One field of view of a urine filter membrane, 4× objective, 2028 × 1520 pixels. The field of view is about 1.5 mm × 1.1 mm.
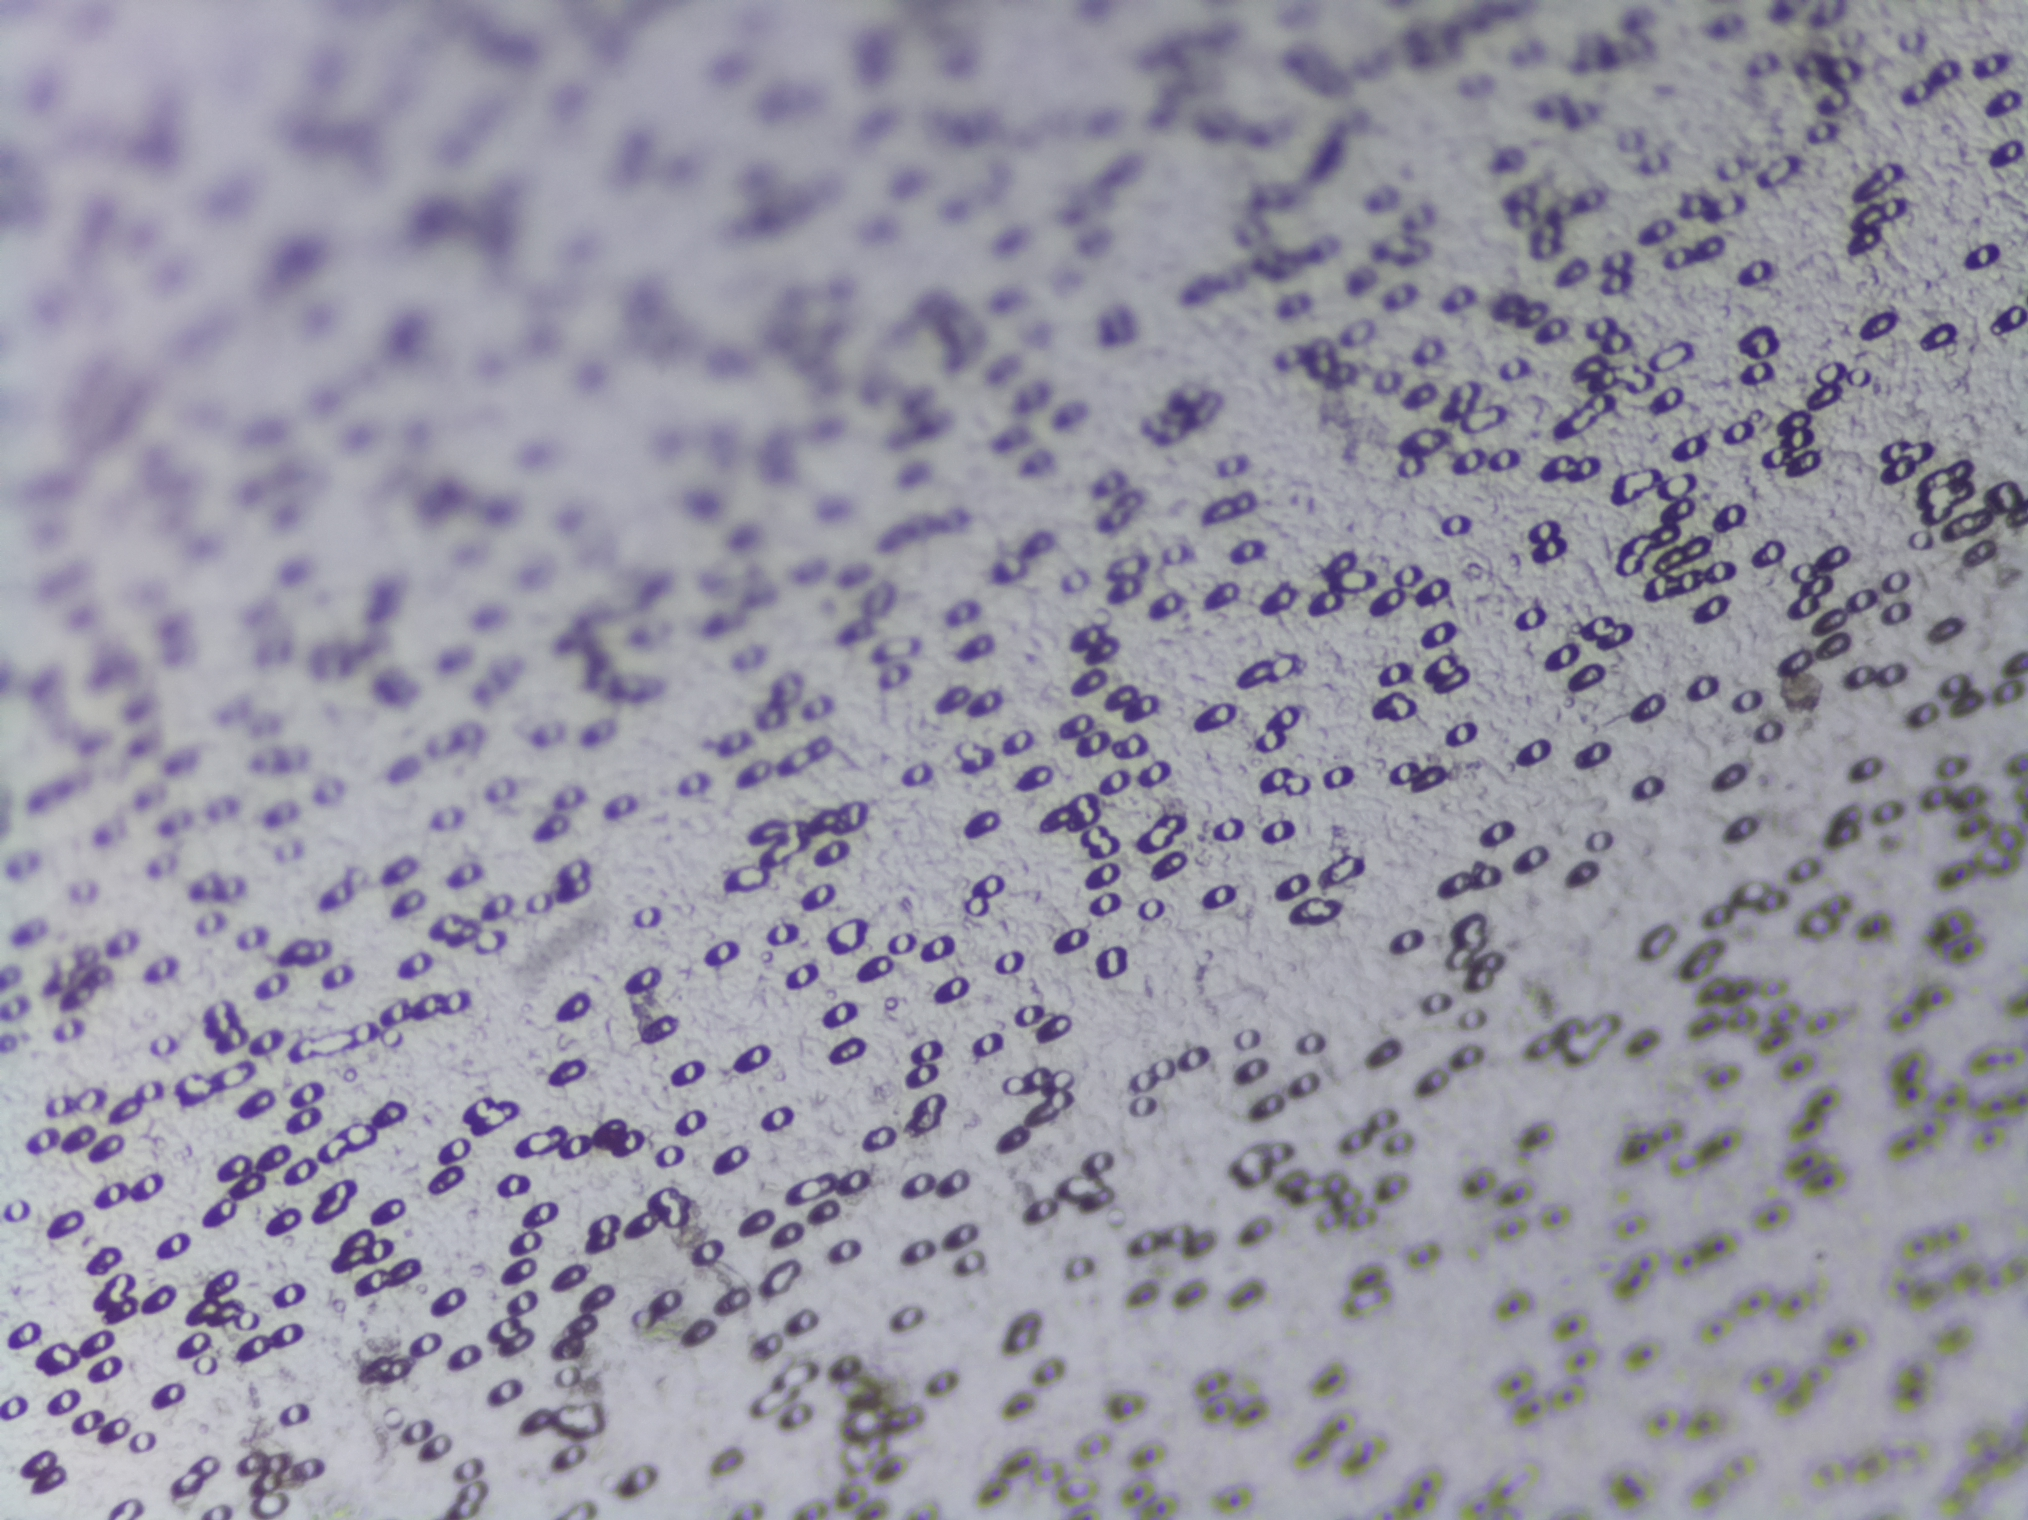
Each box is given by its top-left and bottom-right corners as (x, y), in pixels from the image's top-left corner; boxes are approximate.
No Schistosoma egg is outlined in this image's expert annotation.